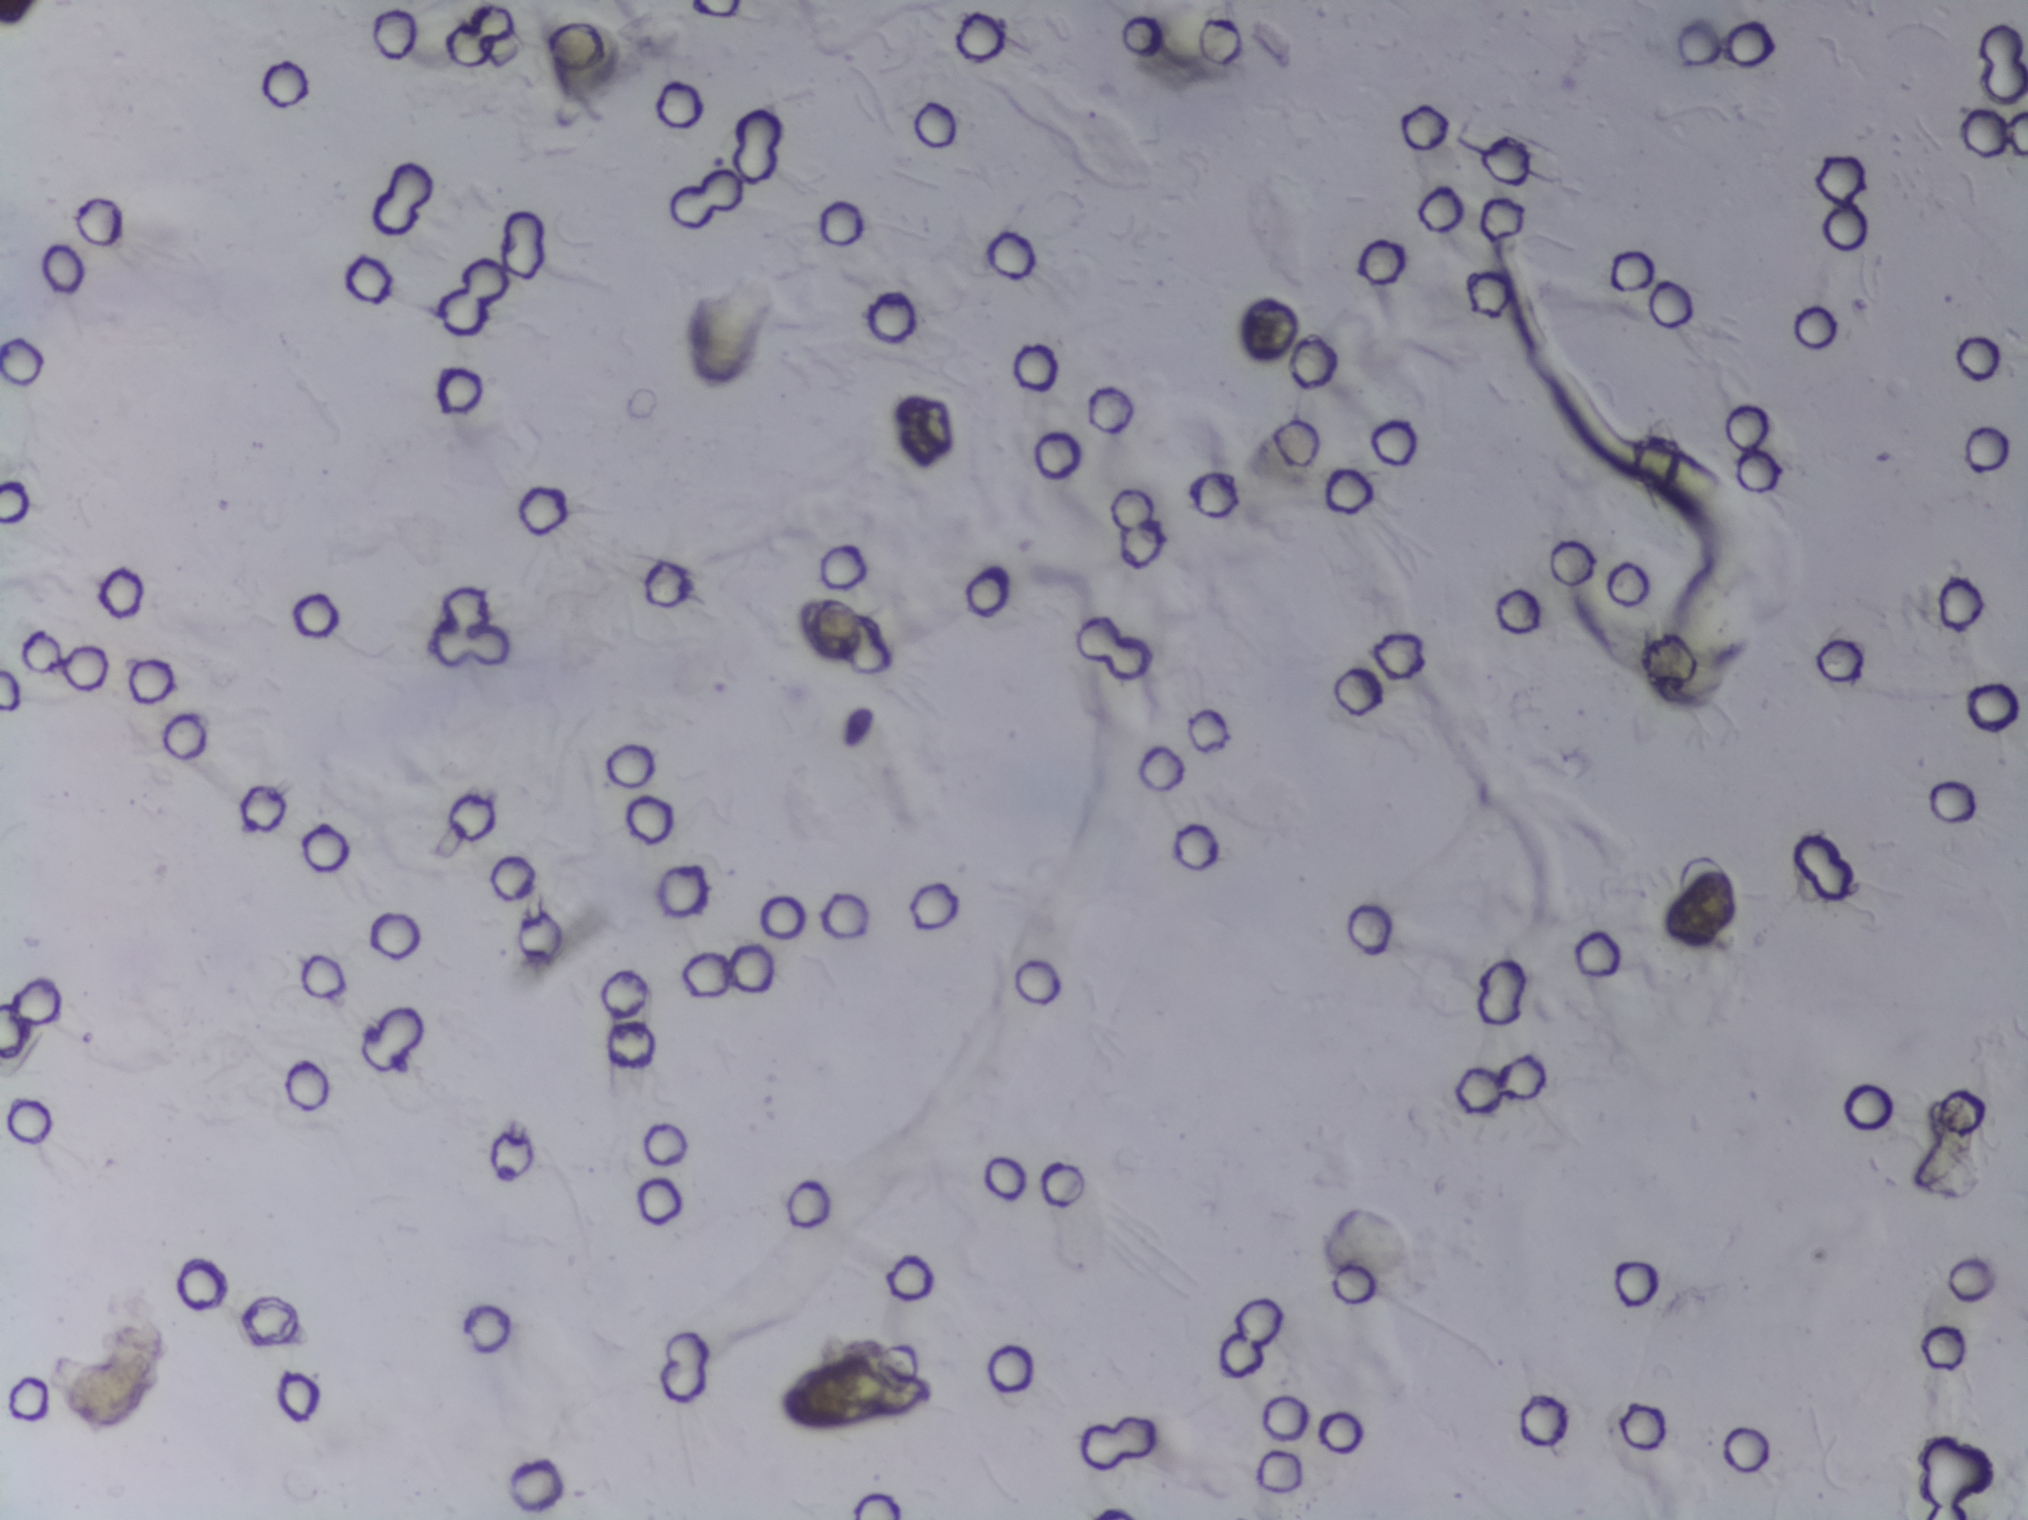
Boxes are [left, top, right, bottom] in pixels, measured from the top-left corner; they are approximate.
Schistosoma eggs are outlined in the expert annotation at [779, 1354, 935, 1430]. Eggs that touch can end up inside the same outlined area.
Urine filtration membrane under a 4× objective, photographed by an automated digital microscope. The image covers about 1.5 × 1.1 mm of the membrane.